Microscope photograph (4× objective) of a membrane that a urine sample was filtered through.
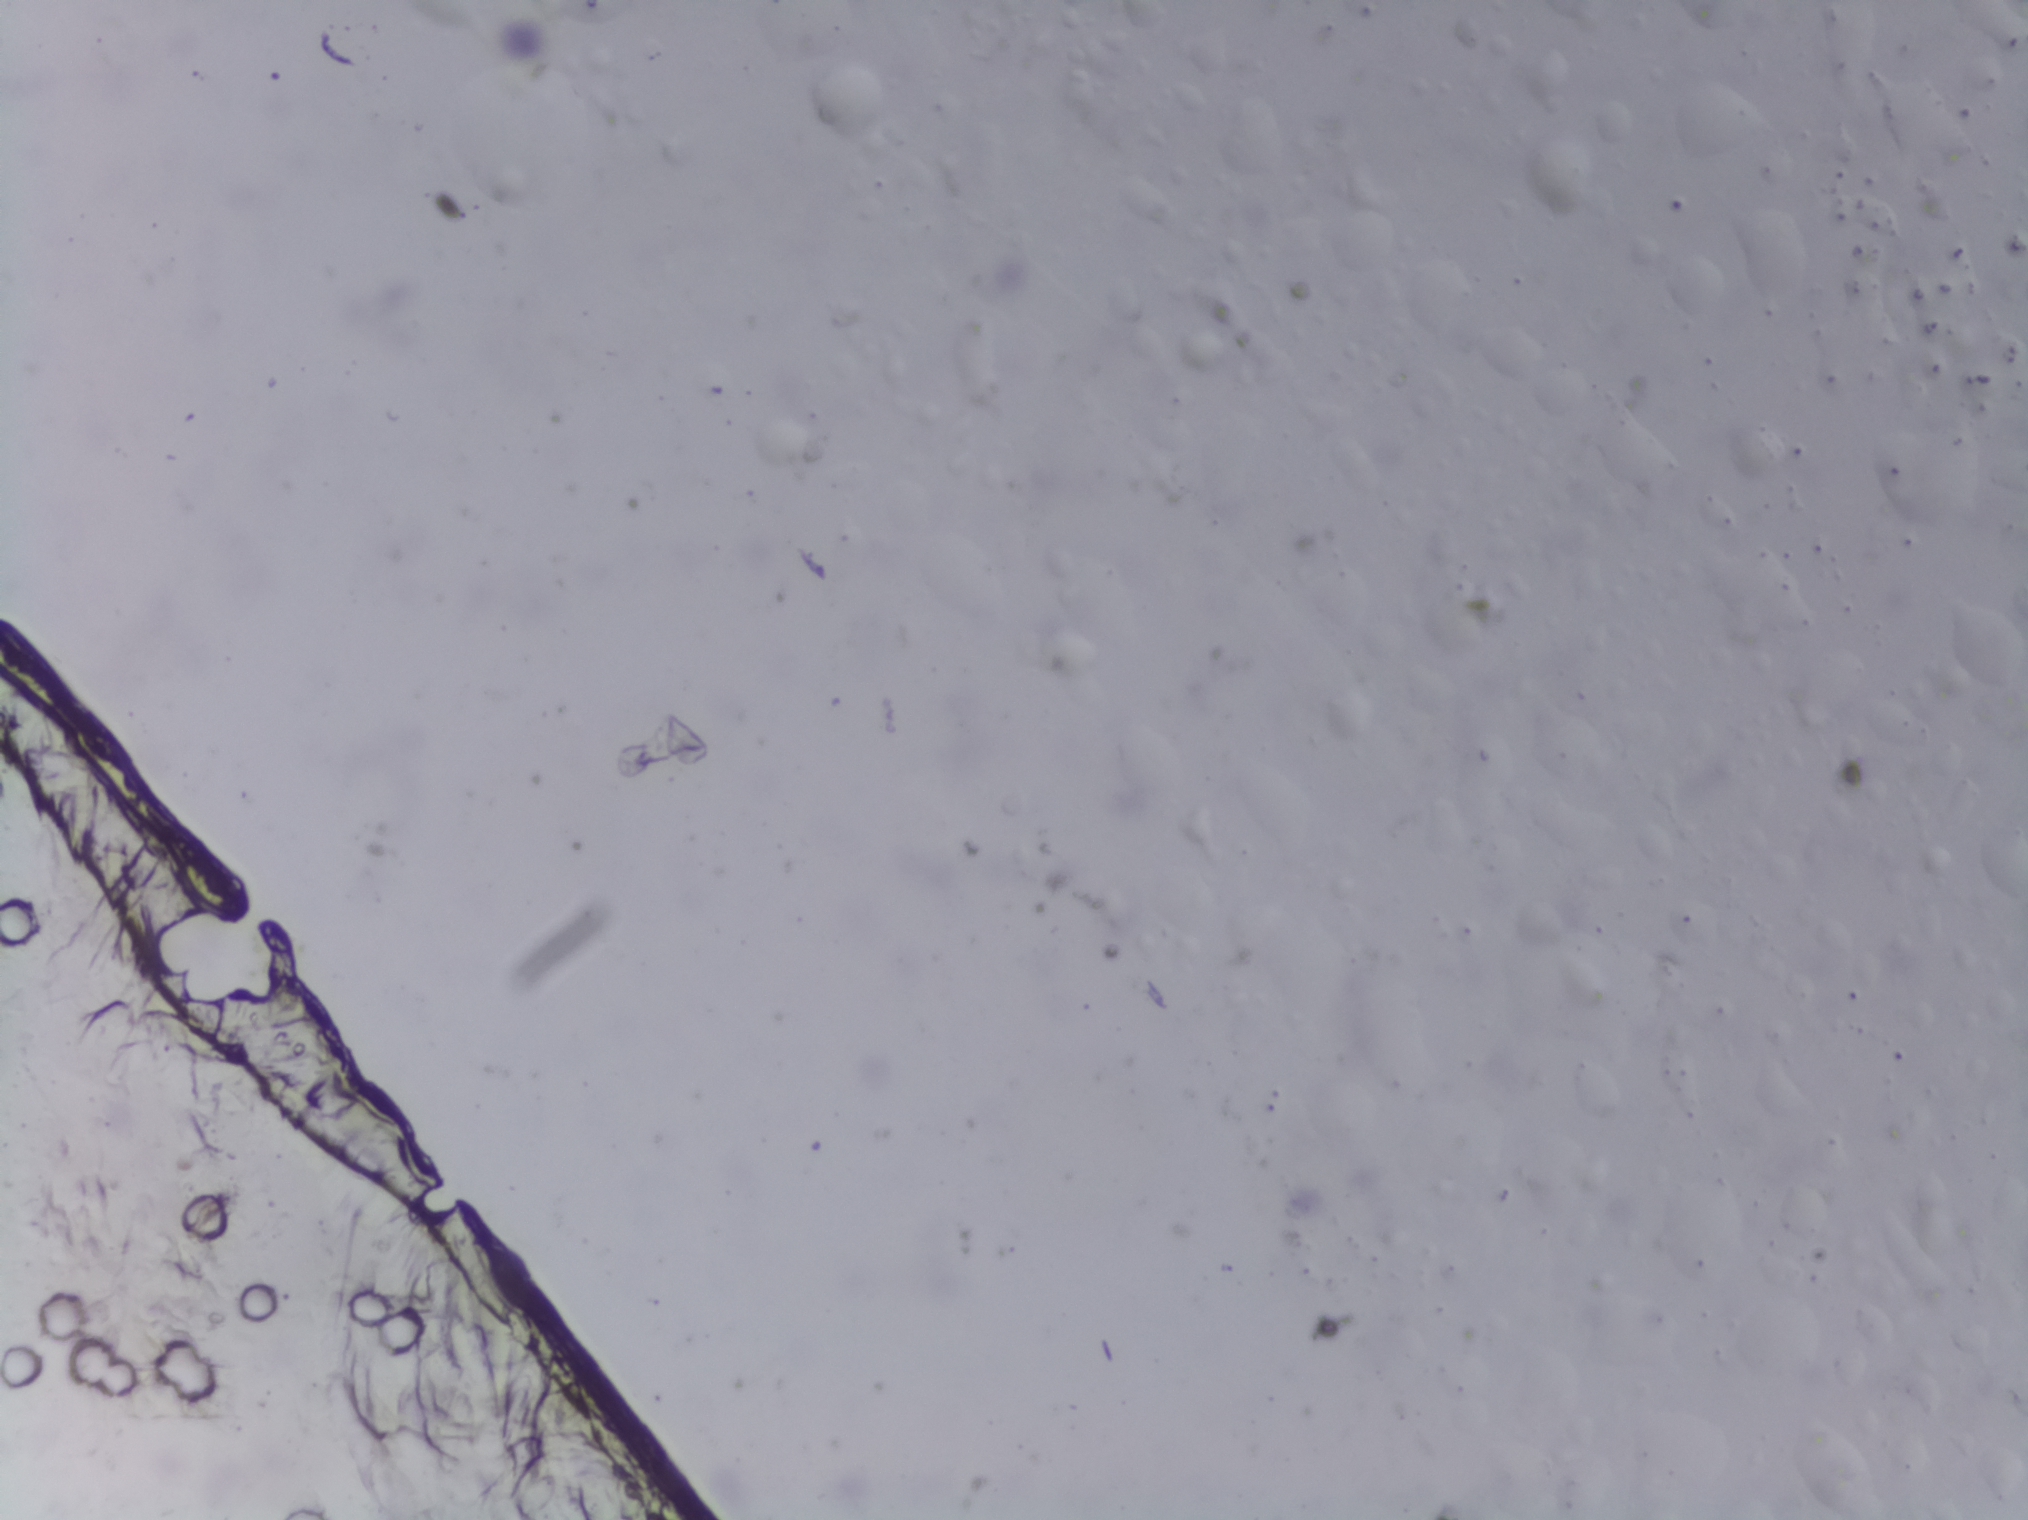
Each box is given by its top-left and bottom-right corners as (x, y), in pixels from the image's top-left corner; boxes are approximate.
Schistosoma eggs: none outlined.